Photograph from an automated digital microscope: urine filter membrane, 4× objective.
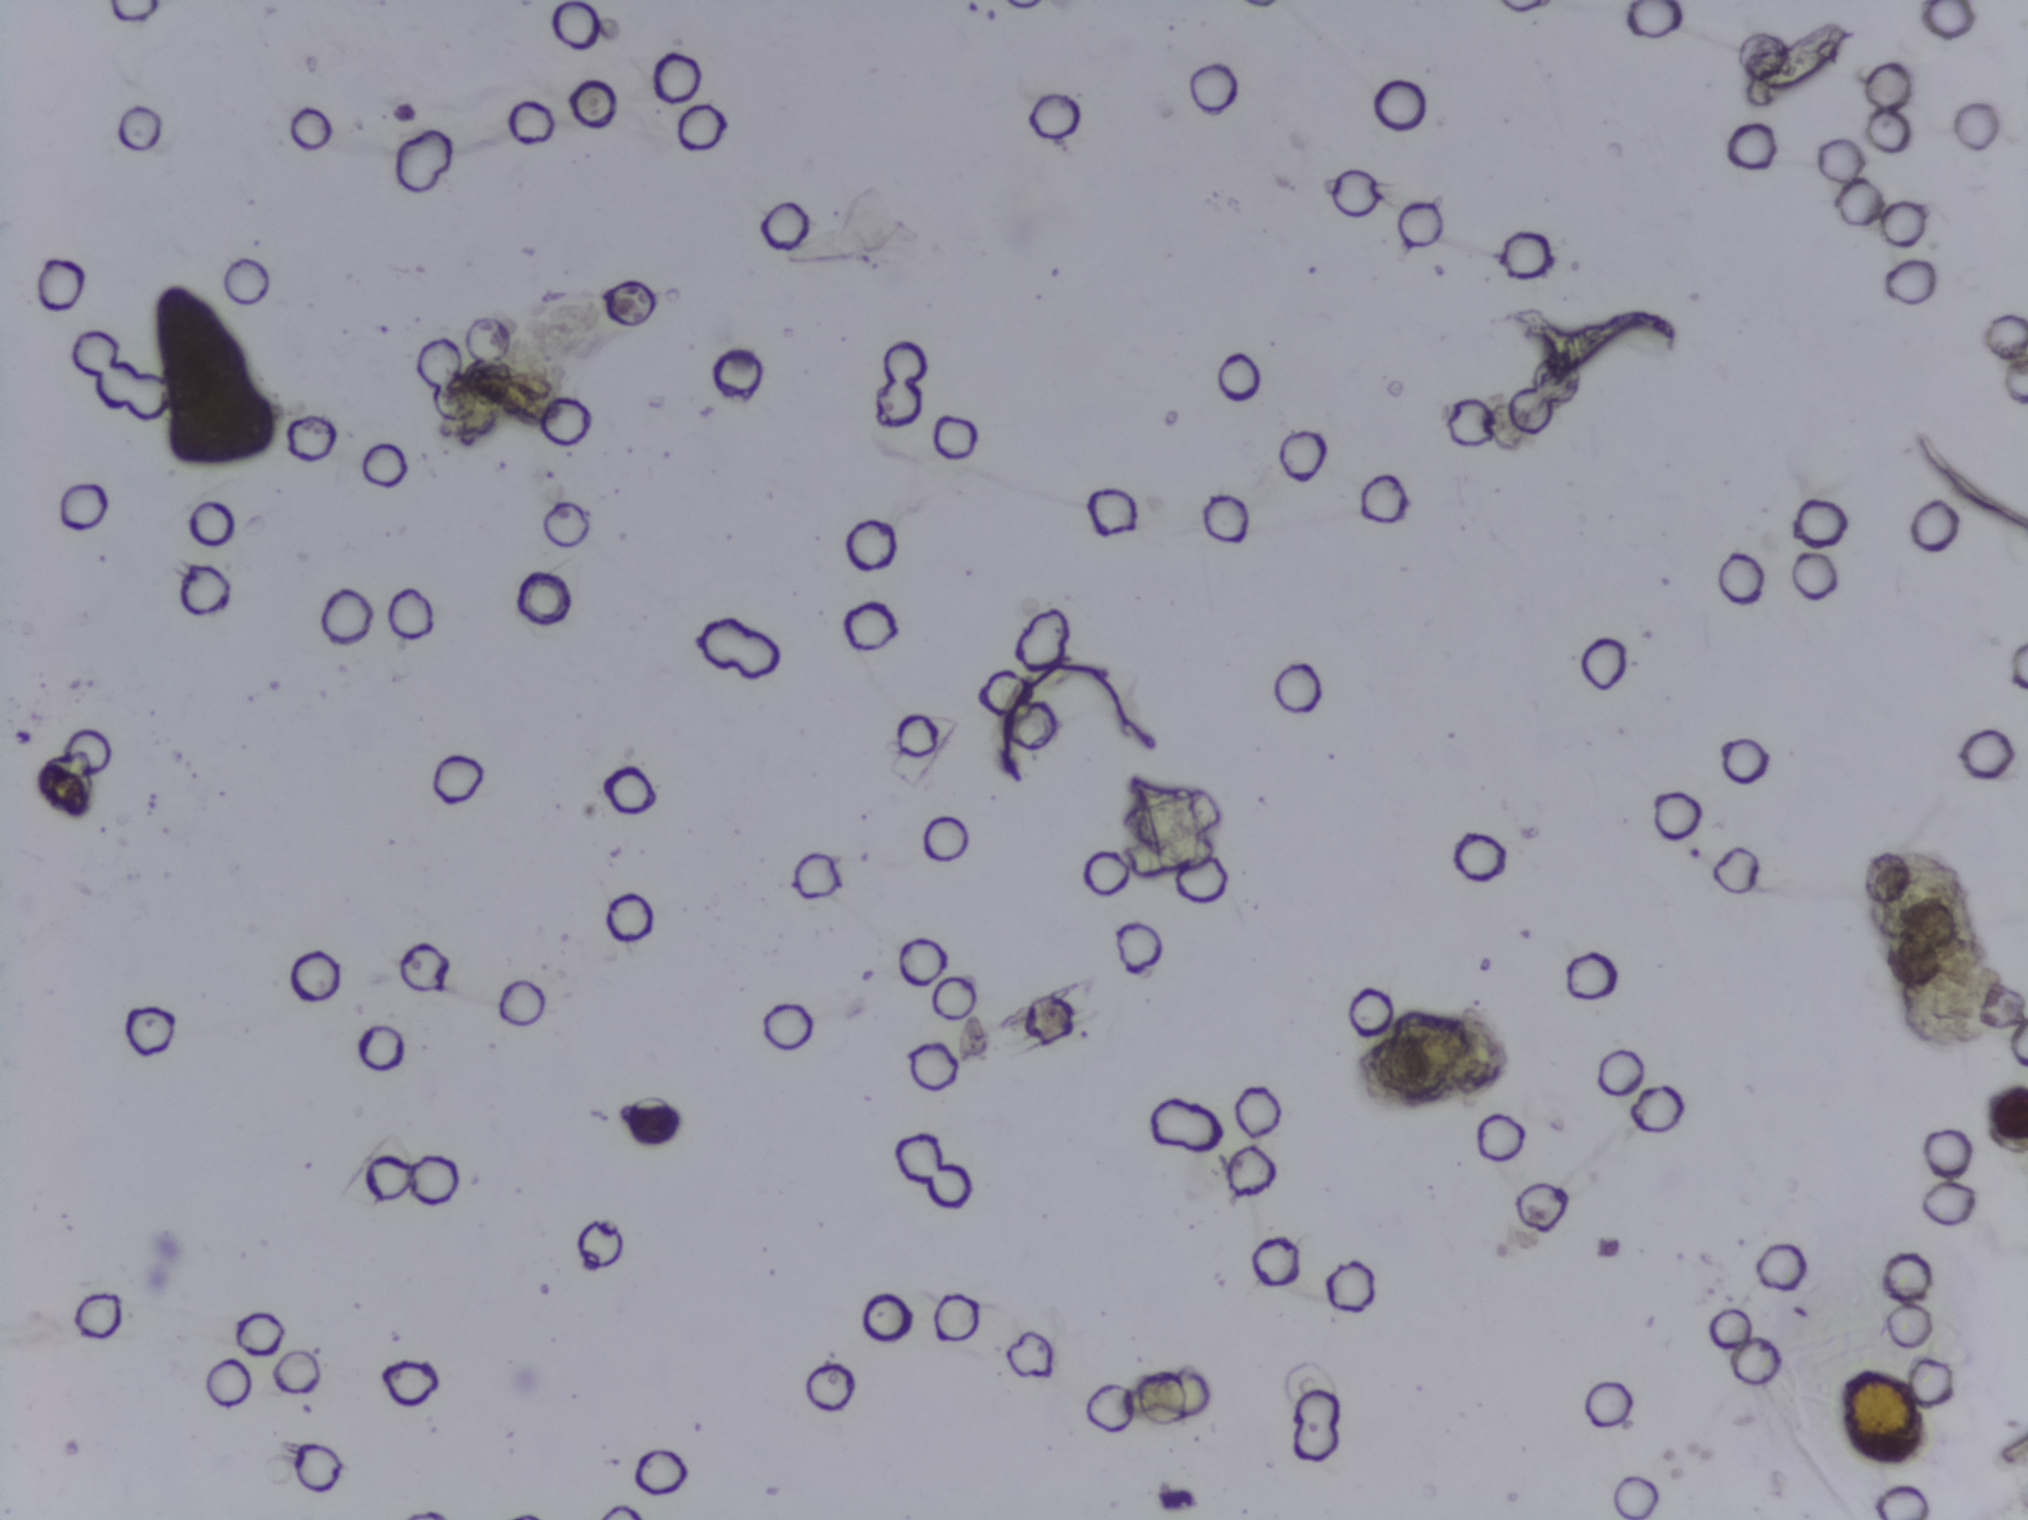
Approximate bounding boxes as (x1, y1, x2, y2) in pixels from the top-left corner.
No Schistosoma egg is outlined in this image's expert annotation.